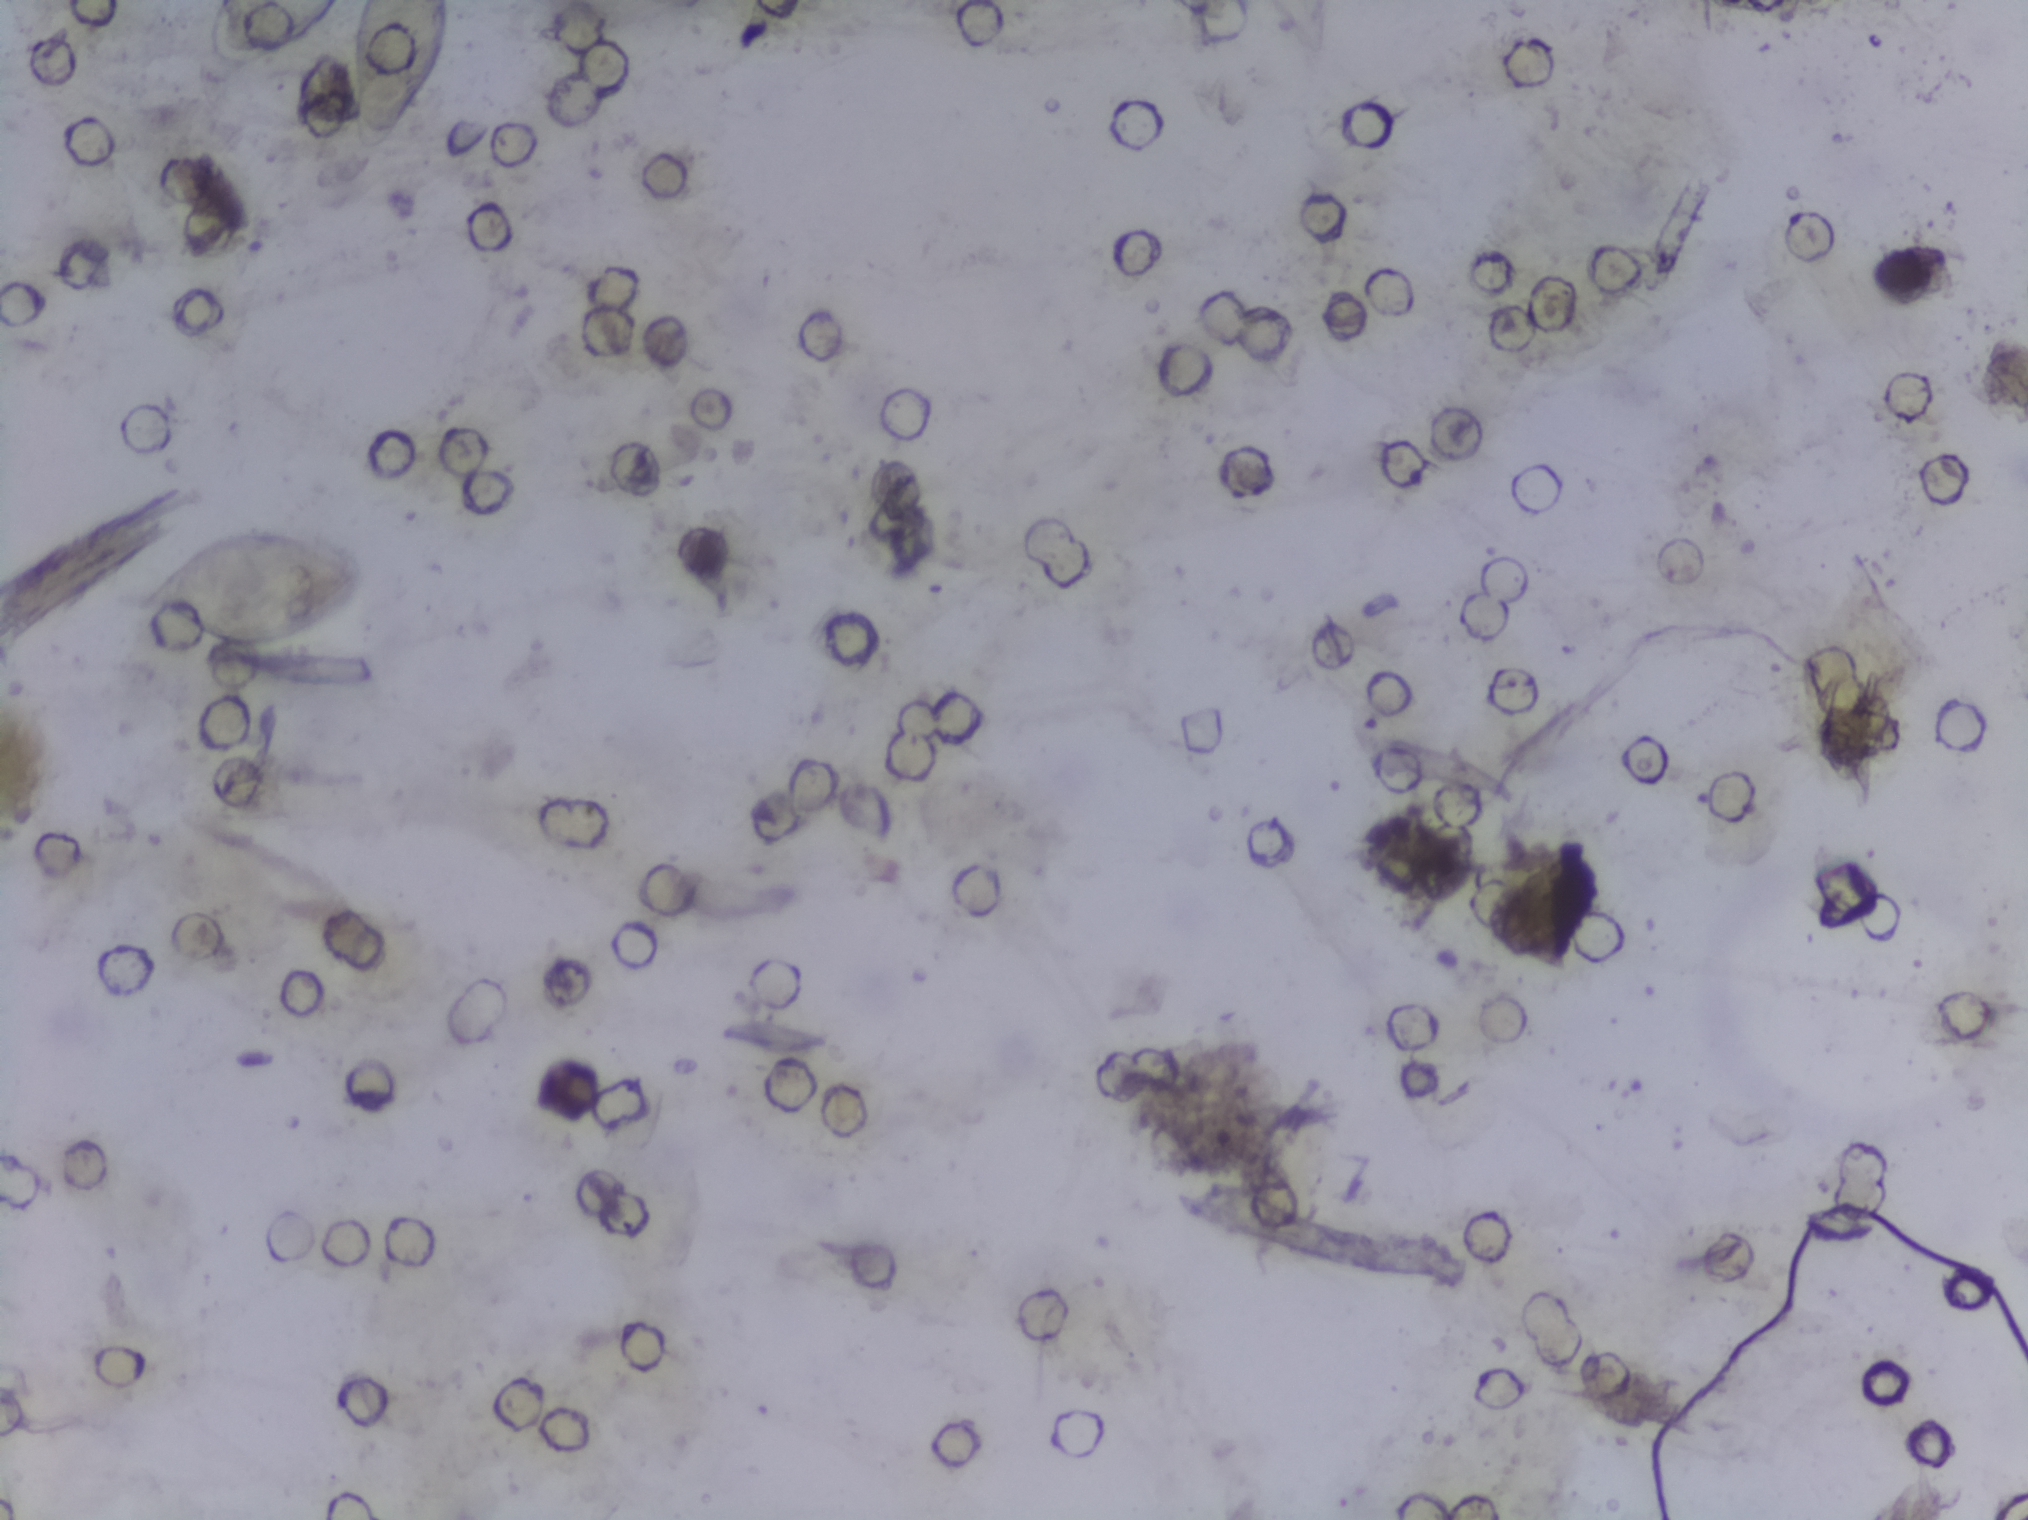
Urine filtration membrane under a 4× objective, photographed by an automated digital microscope.
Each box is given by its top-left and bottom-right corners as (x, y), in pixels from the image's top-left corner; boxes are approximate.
The expert annotation outlines Schistosoma eggs at top-left (137, 525), bottom-right (365, 648); top-left (205, 0), bottom-right (345, 70) (reaching the top edge of the frame); top-left (341, 0), bottom-right (456, 153) (reaching the top edge of the frame) (left to right). Eggs that touch can end up inside the same outlined area.